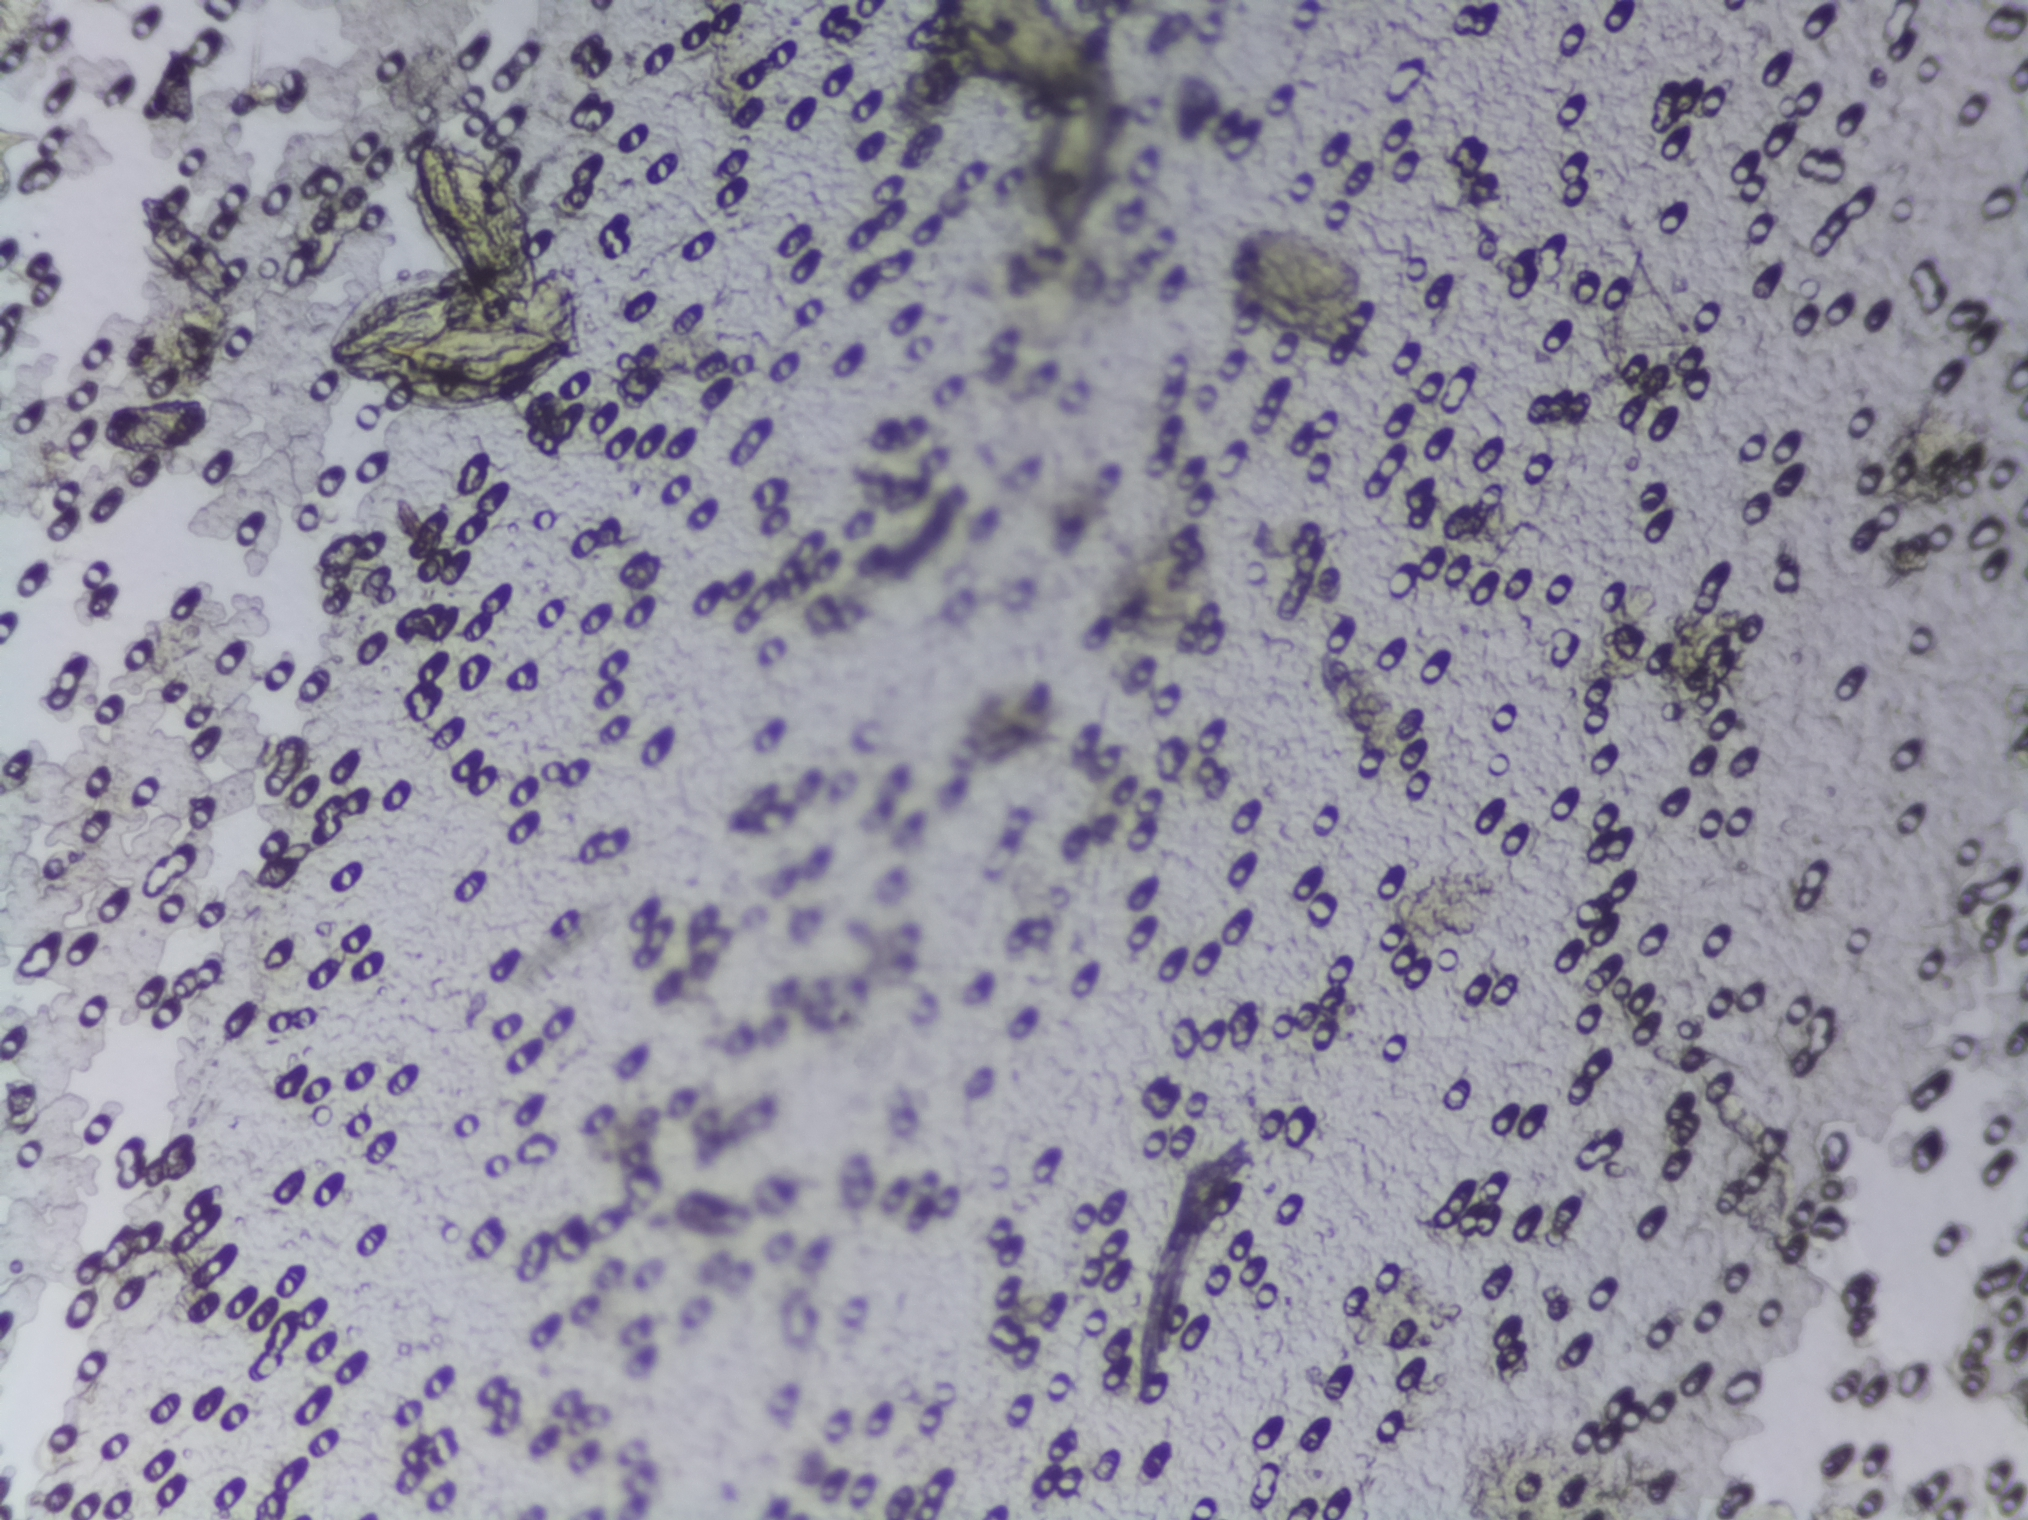
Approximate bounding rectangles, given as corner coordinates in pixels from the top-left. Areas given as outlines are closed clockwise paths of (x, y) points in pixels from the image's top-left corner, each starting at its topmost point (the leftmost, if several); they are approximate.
The expert annotation outlines Schistosoma eggs in two areas, left to right: box (x1=317, y1=136, x2=584, y2=416) and outline (925, 0), (1058, 0), (1086, 23), (1122, 0), (1122, 129), (1102, 190), (1078, 228), (1072, 225), (1070, 242), (1049, 216), (1034, 175), (1044, 120), (1042, 86), (970, 68) (reaching the top edge of the frame). An outlined area can hold more than one egg.
Photomicrograph of a urine filtration membrane, 4× objective. The image covers about 1.5 × 1.1 mm of the membrane.